Microscope photograph (4× objective) of a membrane that a urine sample was filtered through.
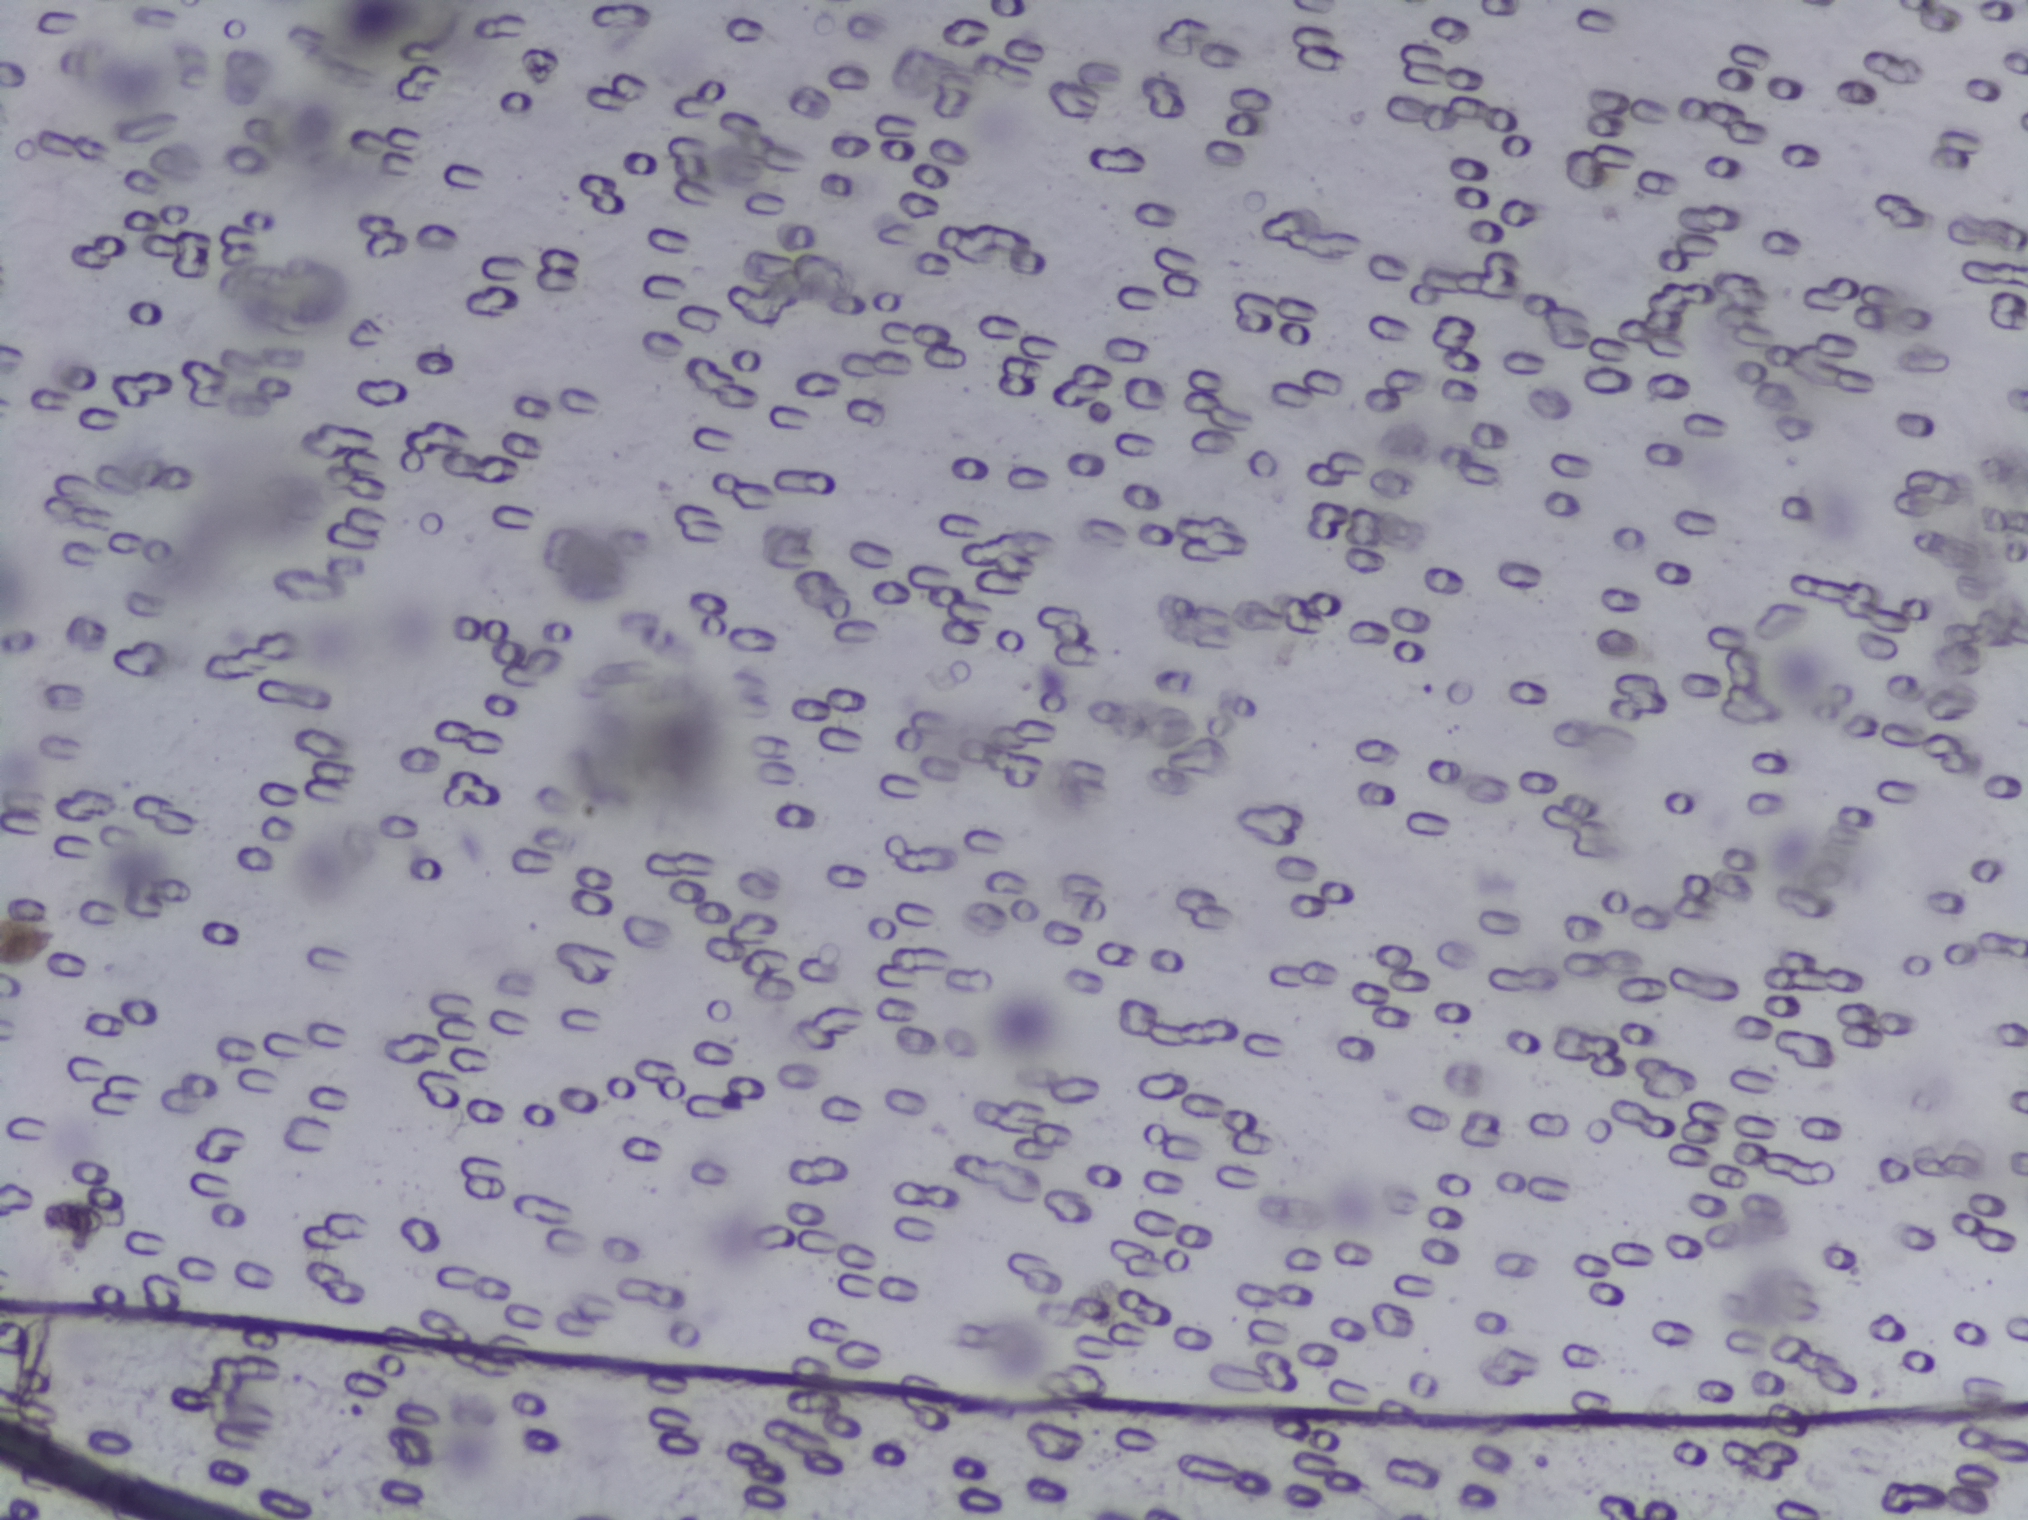
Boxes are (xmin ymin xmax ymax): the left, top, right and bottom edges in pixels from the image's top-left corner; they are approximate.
The expert annotation outlines no Schistosoma egg in this image.